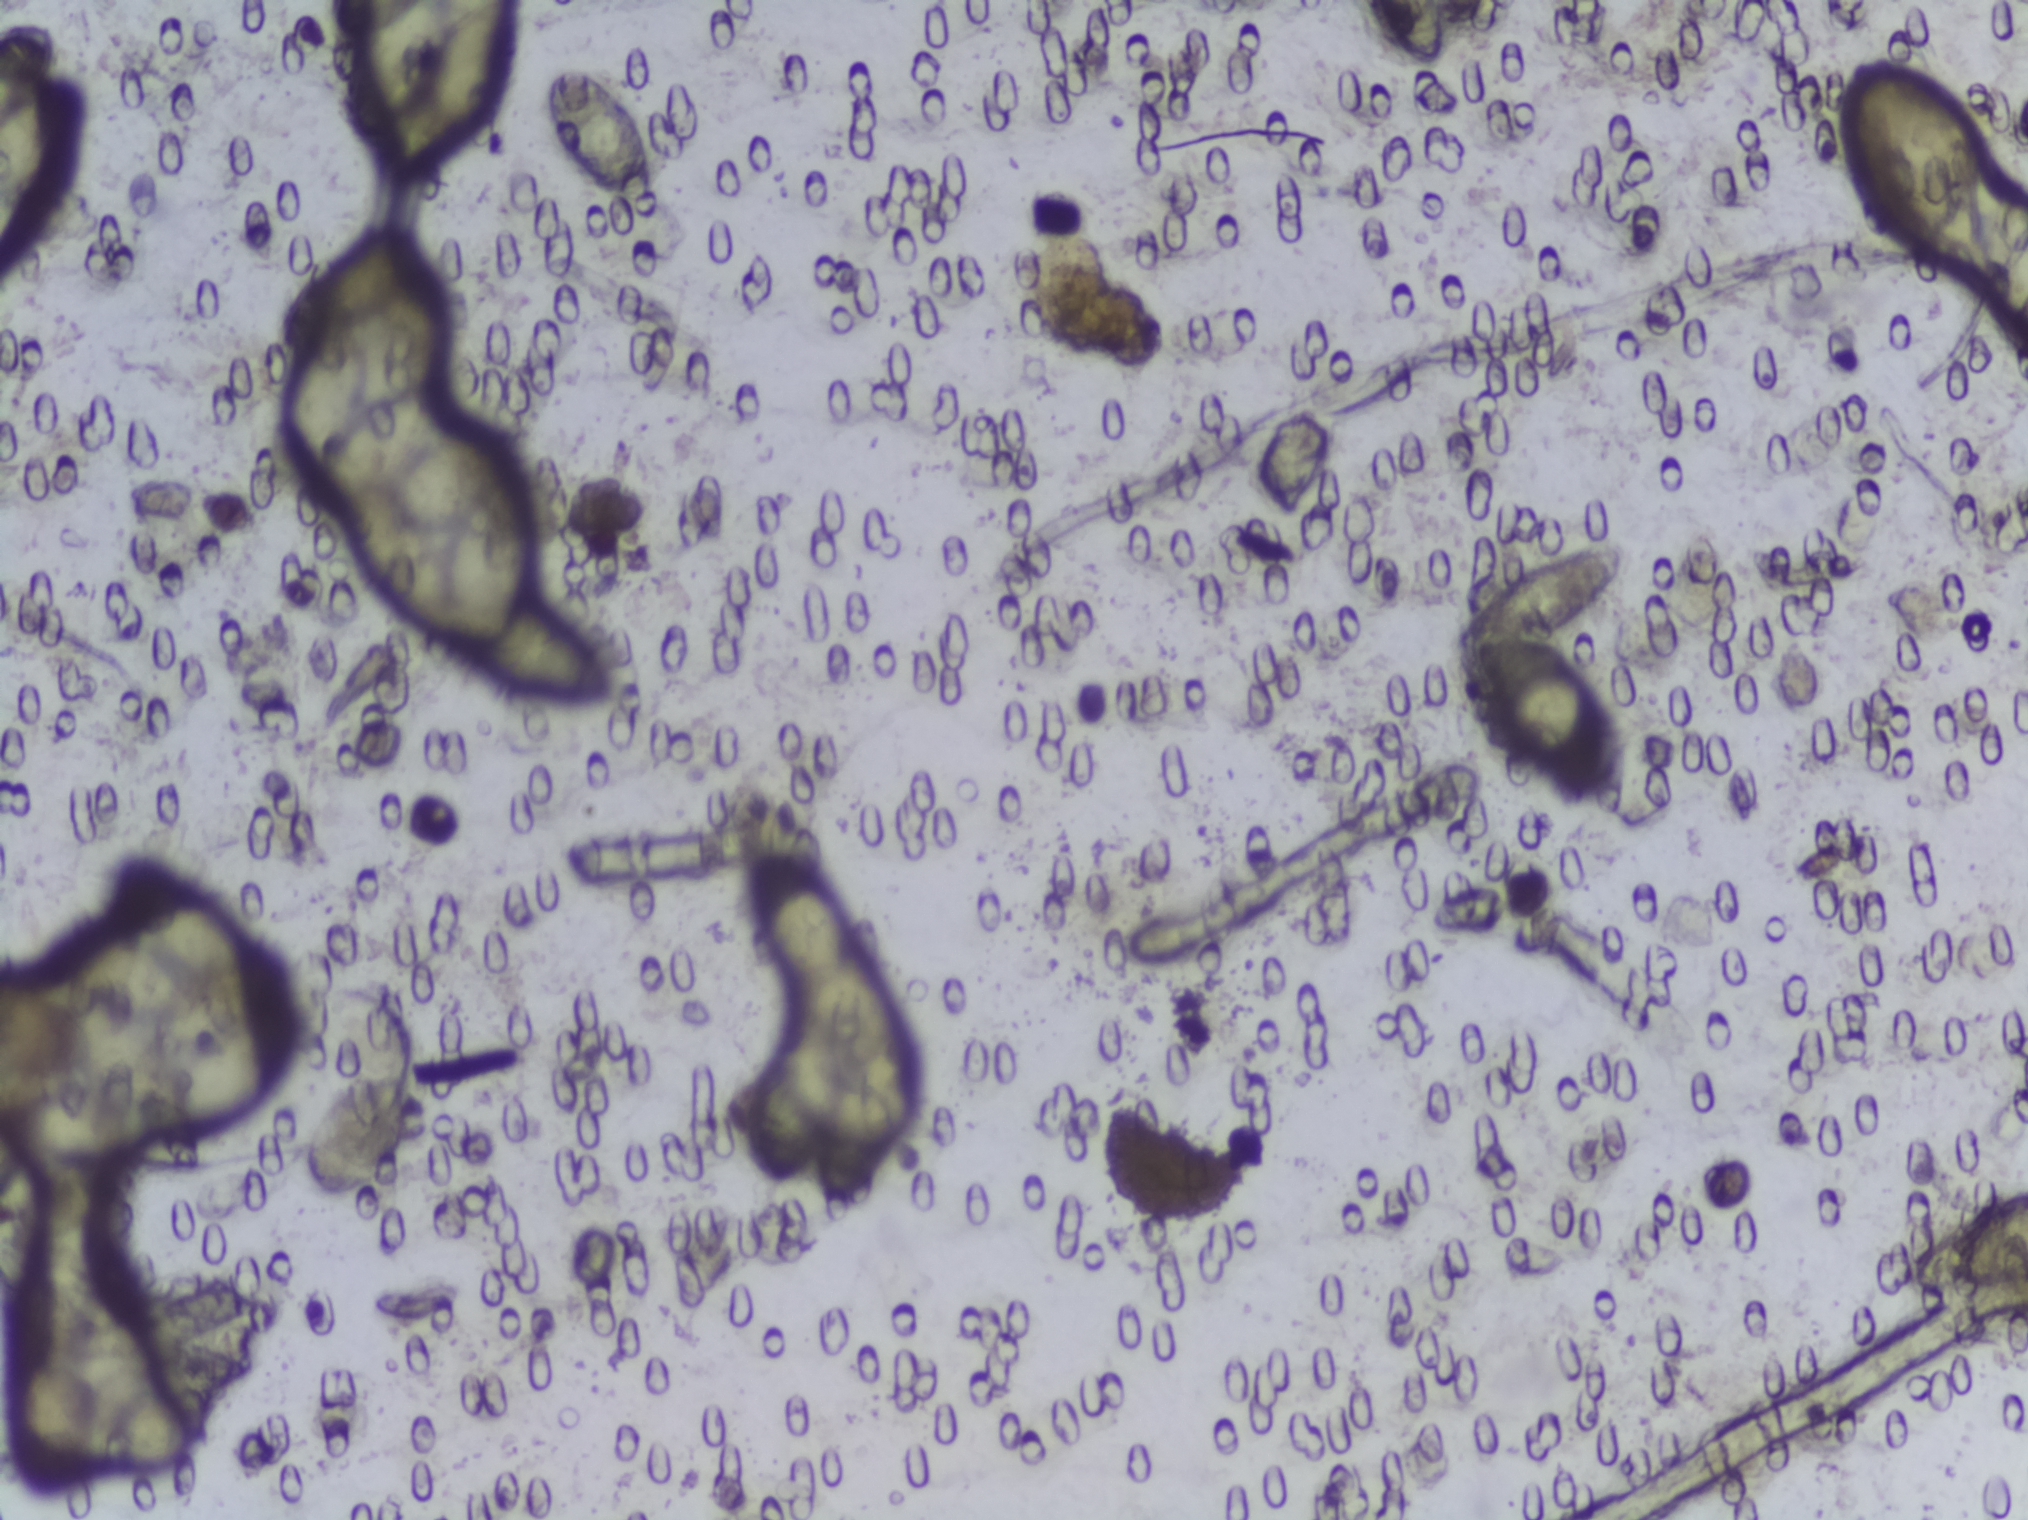
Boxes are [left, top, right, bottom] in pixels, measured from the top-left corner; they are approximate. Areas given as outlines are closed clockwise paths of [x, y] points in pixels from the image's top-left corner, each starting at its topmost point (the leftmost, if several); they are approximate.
The expert annotation outlines Schistosoma eggs in nine areas, left to right: box [0, 18, 76, 242] (reaching the left edge of the frame); outline [132, 853], [192, 873], [239, 921], [251, 968], [263, 986], [259, 1007], [294, 999], [299, 1038], [283, 1074], [245, 1108], [203, 1126], [162, 1122], [147, 1138], [119, 1150], [66, 1157], [124, 1186], [141, 1214], [139, 1240], [114, 1251], [137, 1276], [145, 1308], [118, 1321], [137, 1328], [153, 1358], [152, 1371], [182, 1353], [208, 1354], [211, 1364], [183, 1417], [189, 1443], [178, 1446], [172, 1459], [137, 1466], [92, 1463], [79, 1490], [38, 1500], [28, 1494], [14, 1452], [20, 1375], [32, 1354], [2, 1322], [0, 1310], [0, 1140], [18, 1146], [0, 1130], [0, 1114], [7, 1105], [57, 1087], [26, 1082], [0, 1059], [0, 975], [21, 979], [51, 969], [48, 951], [68, 917], [111, 919], [108, 871], [118, 857] (a cluster of eggs; reaching the left edge of the frame); outline [380, 233], [402, 237], [433, 292], [440, 344], [430, 378], [442, 389], [450, 418], [544, 481], [564, 507], [562, 536], [527, 549], [526, 572], [510, 608], [556, 627], [594, 661], [608, 683], [602, 702], [502, 686], [475, 670], [454, 630], [440, 638], [417, 634], [381, 591], [337, 501], [315, 501], [287, 409], [295, 353], [311, 331], [291, 312], [293, 290], [325, 259] (a cluster of eggs); box [306, 1068, 409, 1201]; box [341, 0, 512, 134] (reaching the top edge of the frame); box [543, 62, 658, 207]; box [747, 842, 914, 1213]; box [1462, 545, 1621, 783]; box [1959, 1184, 2027, 1283] (reaching the right edge of the frame). A single outlined area may contain several eggs.
One field of view of a urine filter membrane, 4× objective, 2028 × 1520 pixels. Field of view: about 1.5 mm wide and 1.1 mm high.